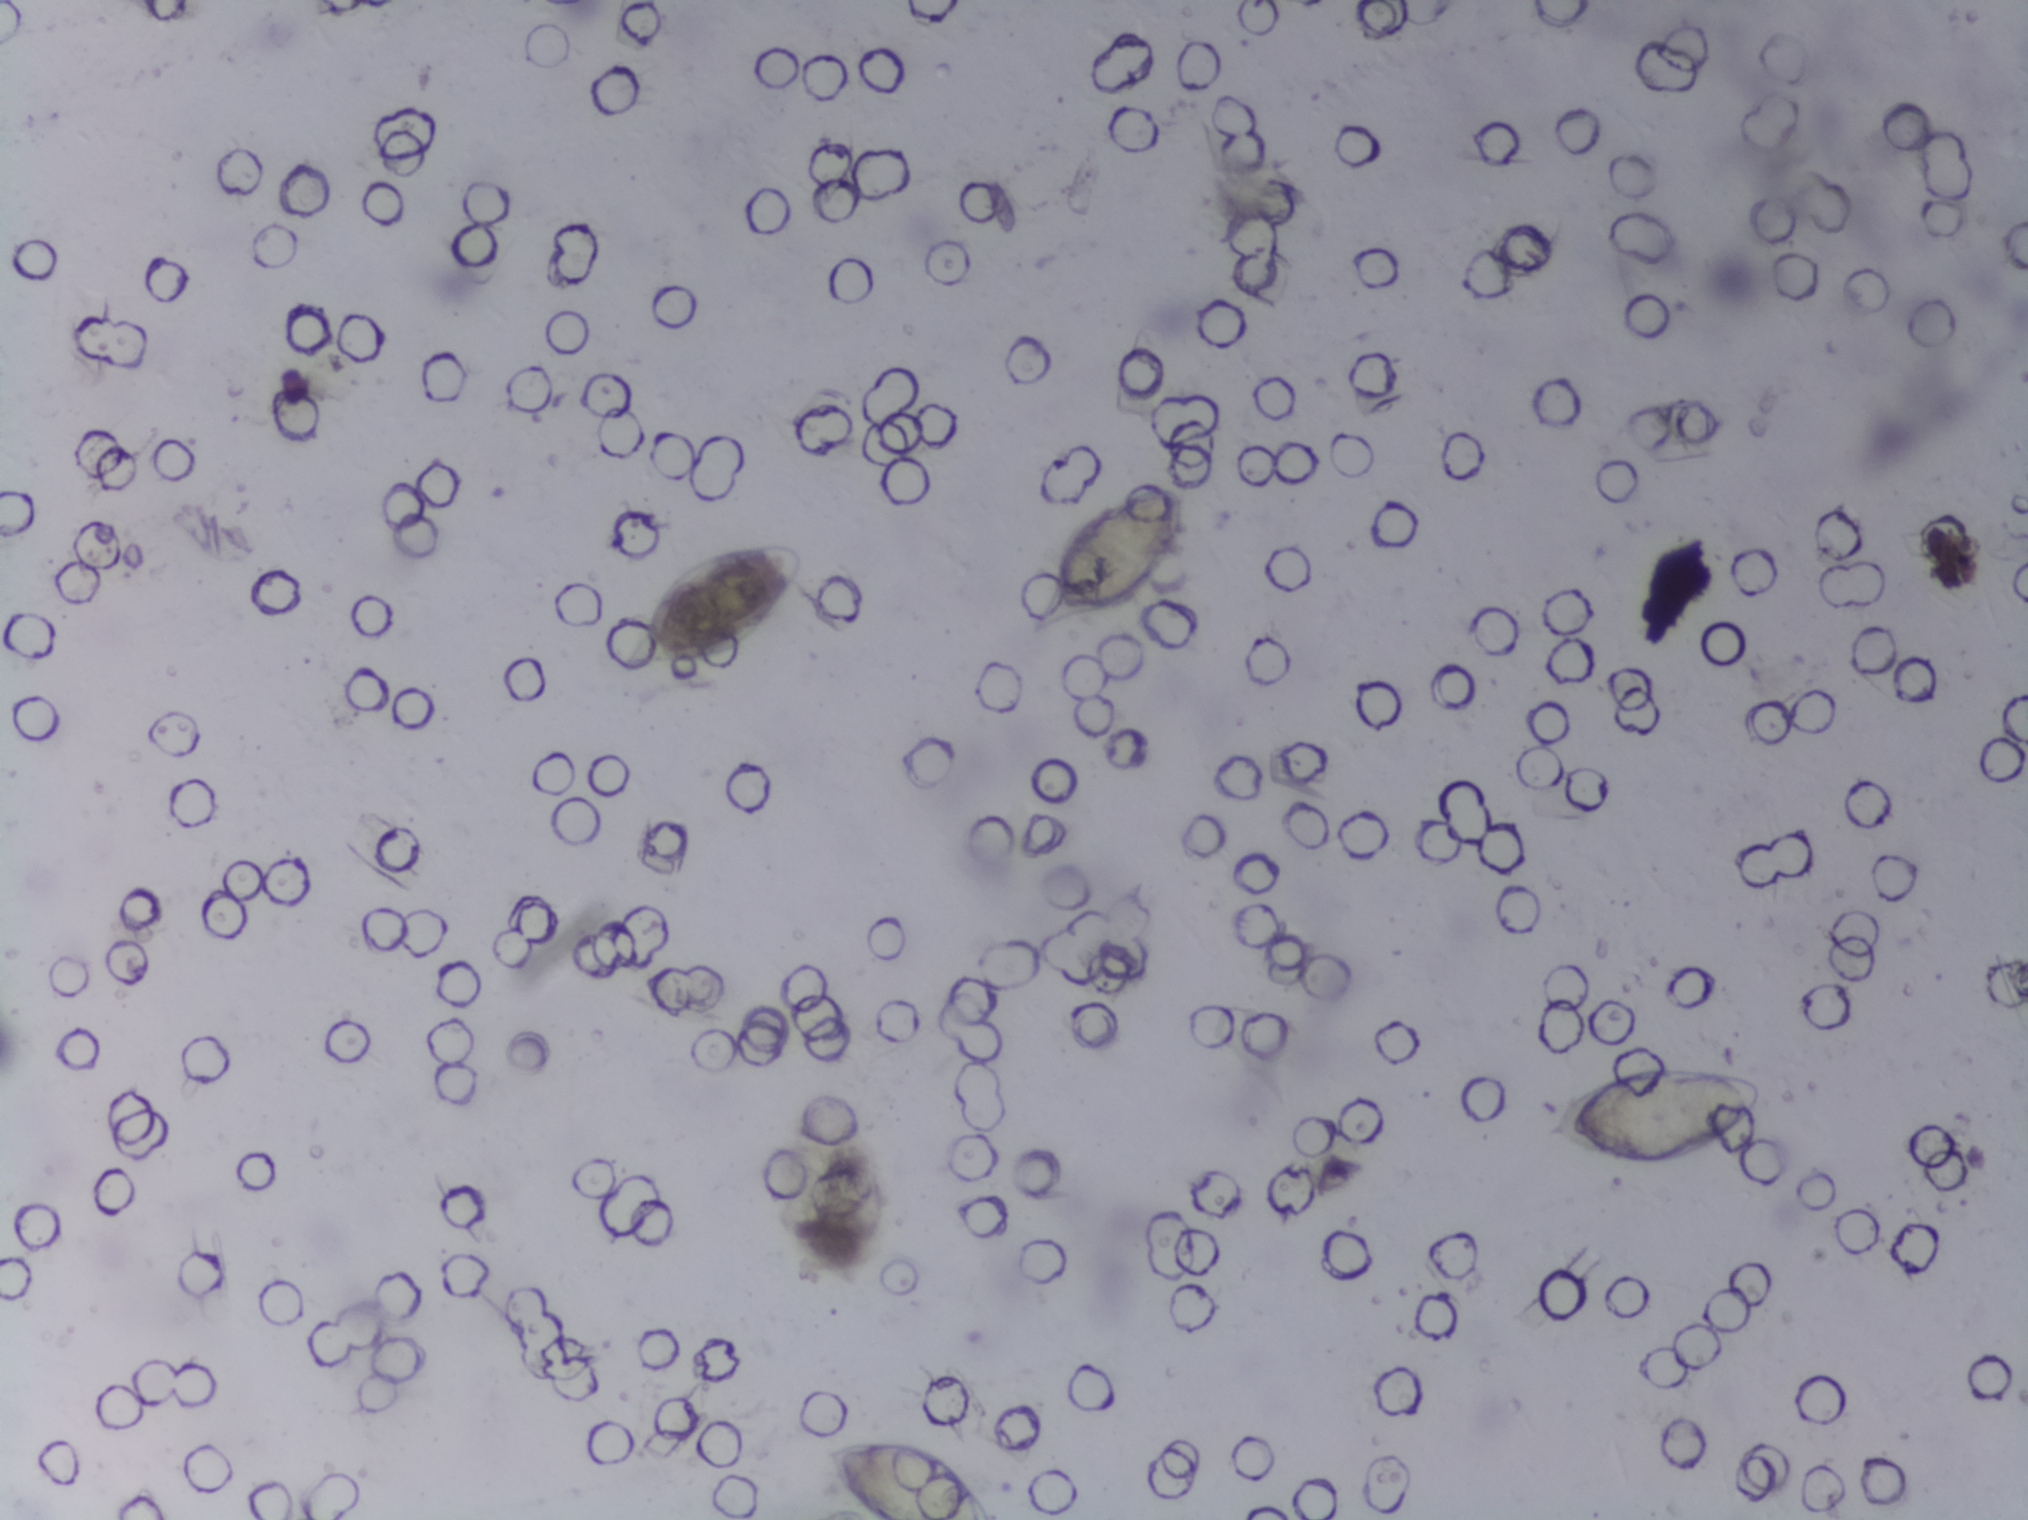
One field of view of a urine filter membrane, 4× objective, 2028 × 1520 pixels.
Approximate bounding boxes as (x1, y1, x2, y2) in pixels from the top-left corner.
Schistosoma eggs are outlined in four areas of this image, listed from left to right: (623, 540, 805, 668); (819, 1433, 1003, 1519) (reaching the bottom edge of the frame); (1023, 476, 1192, 645); (1537, 1060, 1768, 1173). About 2.1% of the image's pixels are marked (the marked pixels themselves, not the boxes around them). A single outlined area may contain several eggs.